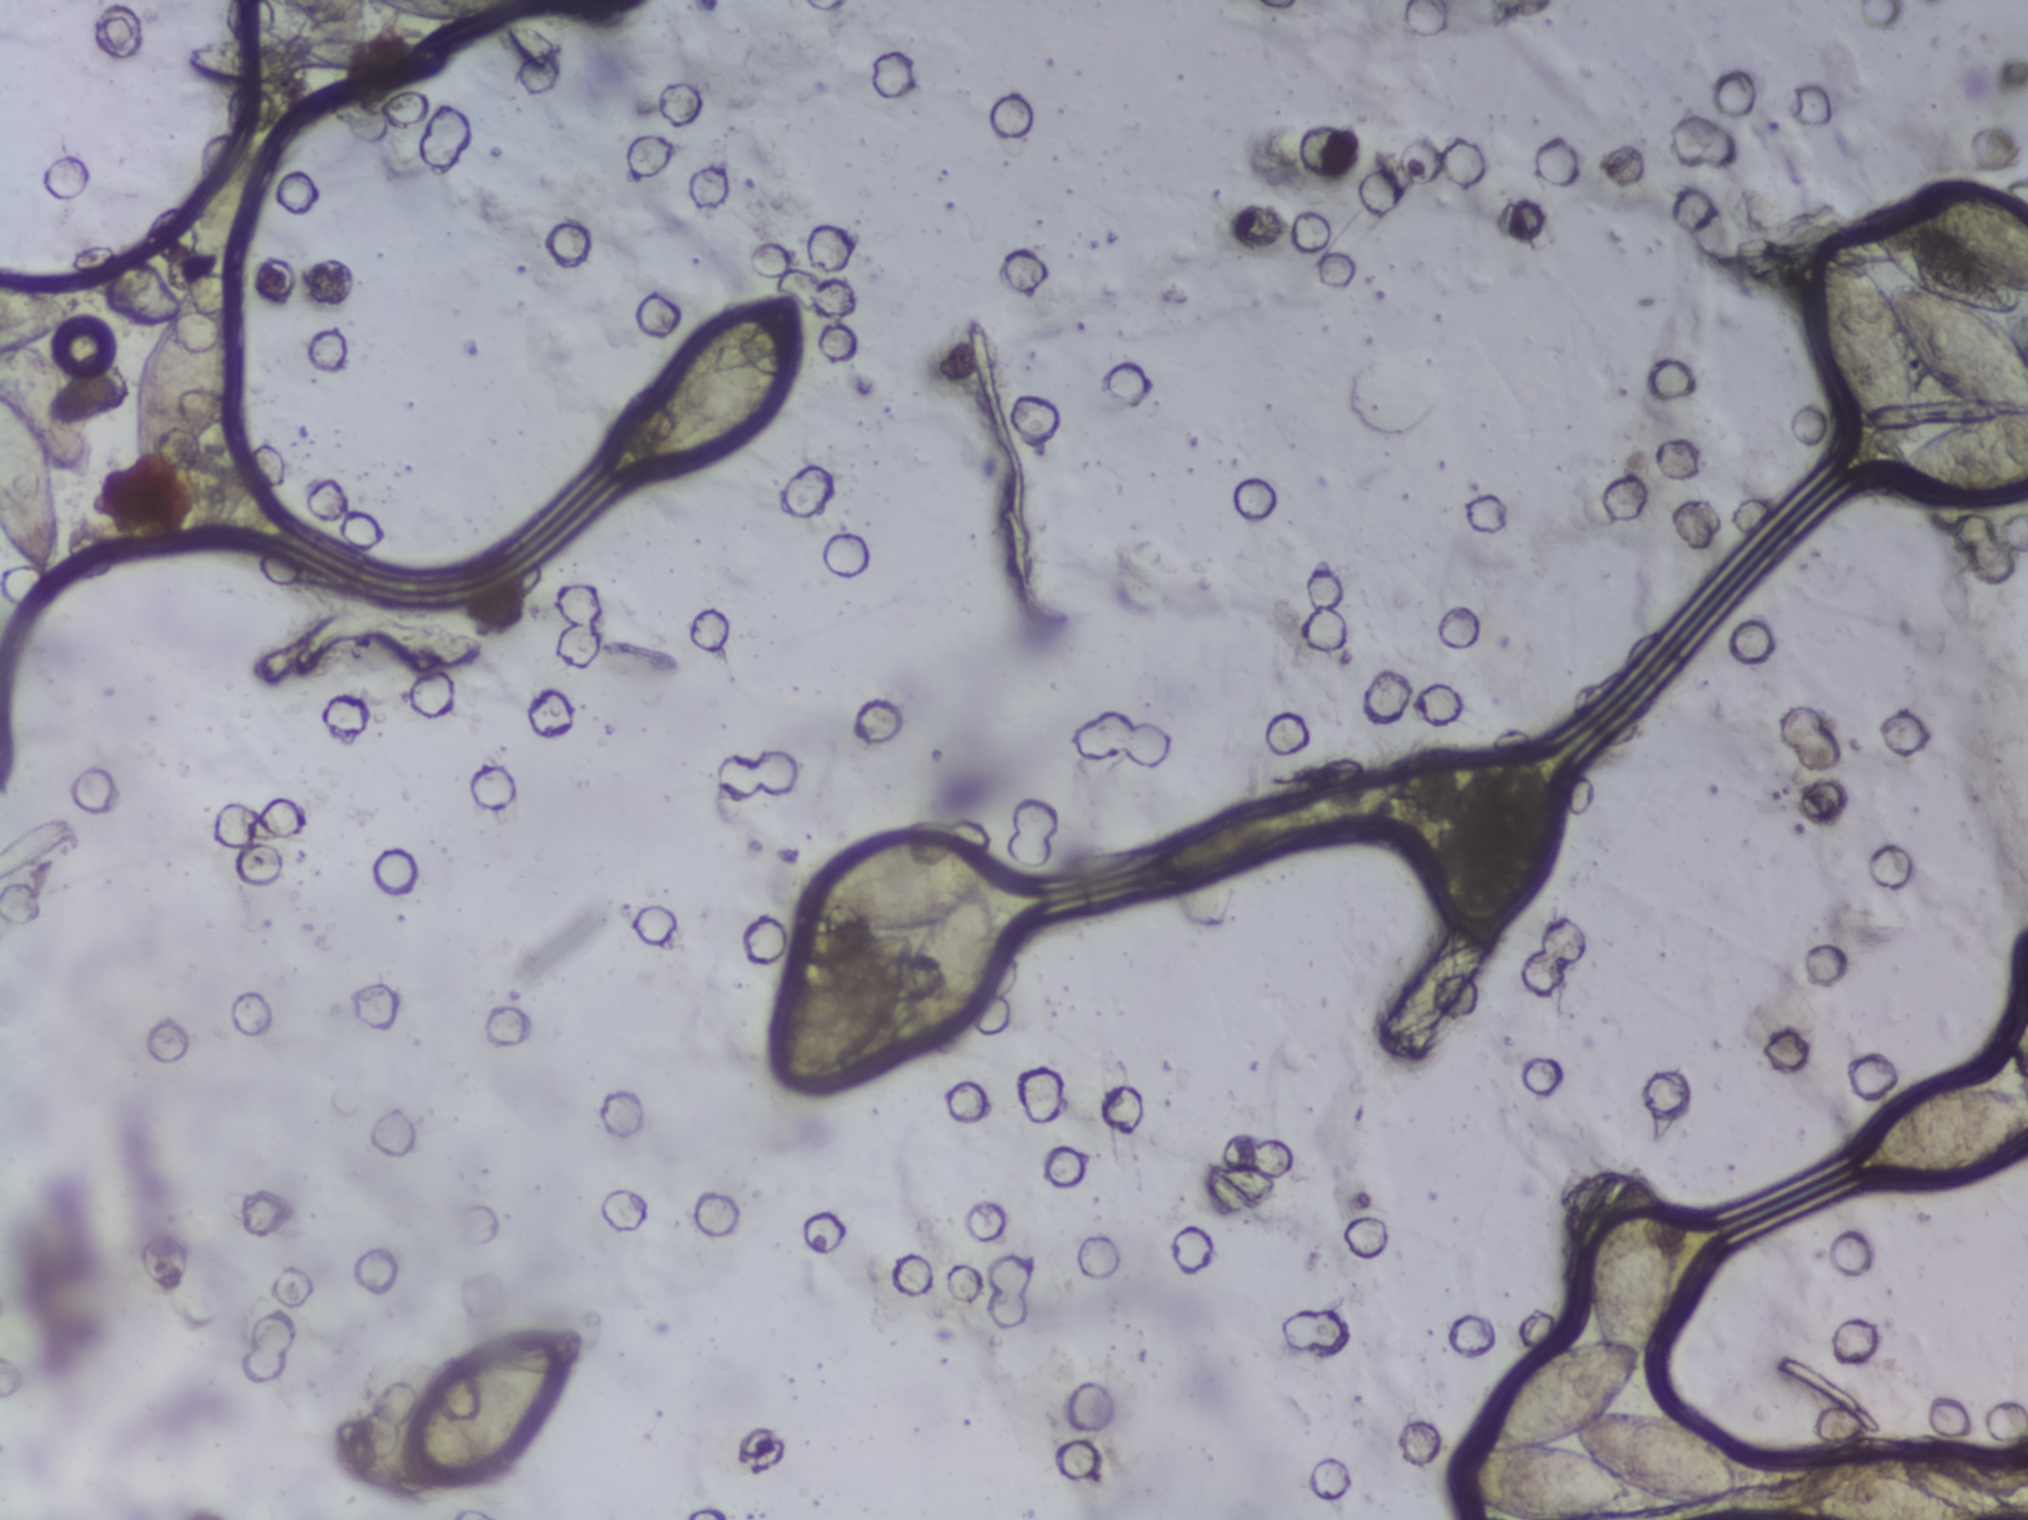
Photomicrograph of a urine filtration membrane, 4× objective. Field of view: about 1.5 mm wide and 1.1 mm high.
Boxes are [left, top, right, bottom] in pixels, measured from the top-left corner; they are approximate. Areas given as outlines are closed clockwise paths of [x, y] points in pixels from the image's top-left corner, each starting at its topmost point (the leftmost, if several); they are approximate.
Areas outlined as Schistosoma eggs, left to right:
1. box [0, 269, 95, 586] (reaching the left edge of the frame)
2. box [134, 273, 239, 487]
3. box [404, 1327, 580, 1489]
4. box [626, 292, 801, 471]
5. box [775, 834, 1001, 1077]
6. box [1430, 751, 1562, 931]
7. outline [1635, 1164], [1659, 1191], [1673, 1233], [1674, 1274], [1664, 1329], [1637, 1386], [1617, 1405], [1674, 1415], [1726, 1443], [1739, 1471], [1740, 1496], [1707, 1509], [1657, 1501], [1640, 1519], [1523, 1519], [1481, 1505], [1456, 1492], [1445, 1469], [1473, 1445], [1483, 1410], [1510, 1372], [1540, 1351], [1599, 1338], [1592, 1246], [1616, 1187] (reaching the bottom edge of the frame)
8. box [1792, 1443, 2018, 1519] (reaching the bottom edge of the frame)
9. box [1820, 181, 2027, 494] (eggs clustered together; reaching the right edge of the frame)
10. box [1856, 1085, 2027, 1185] (reaching the right edge of the frame)
The marked pixels themselves, not the boxes and the outline around them, cover about 8.2% of the image. A single outlined area may contain several eggs.